Photomicrograph of a urine filtration membrane, 4× objective.
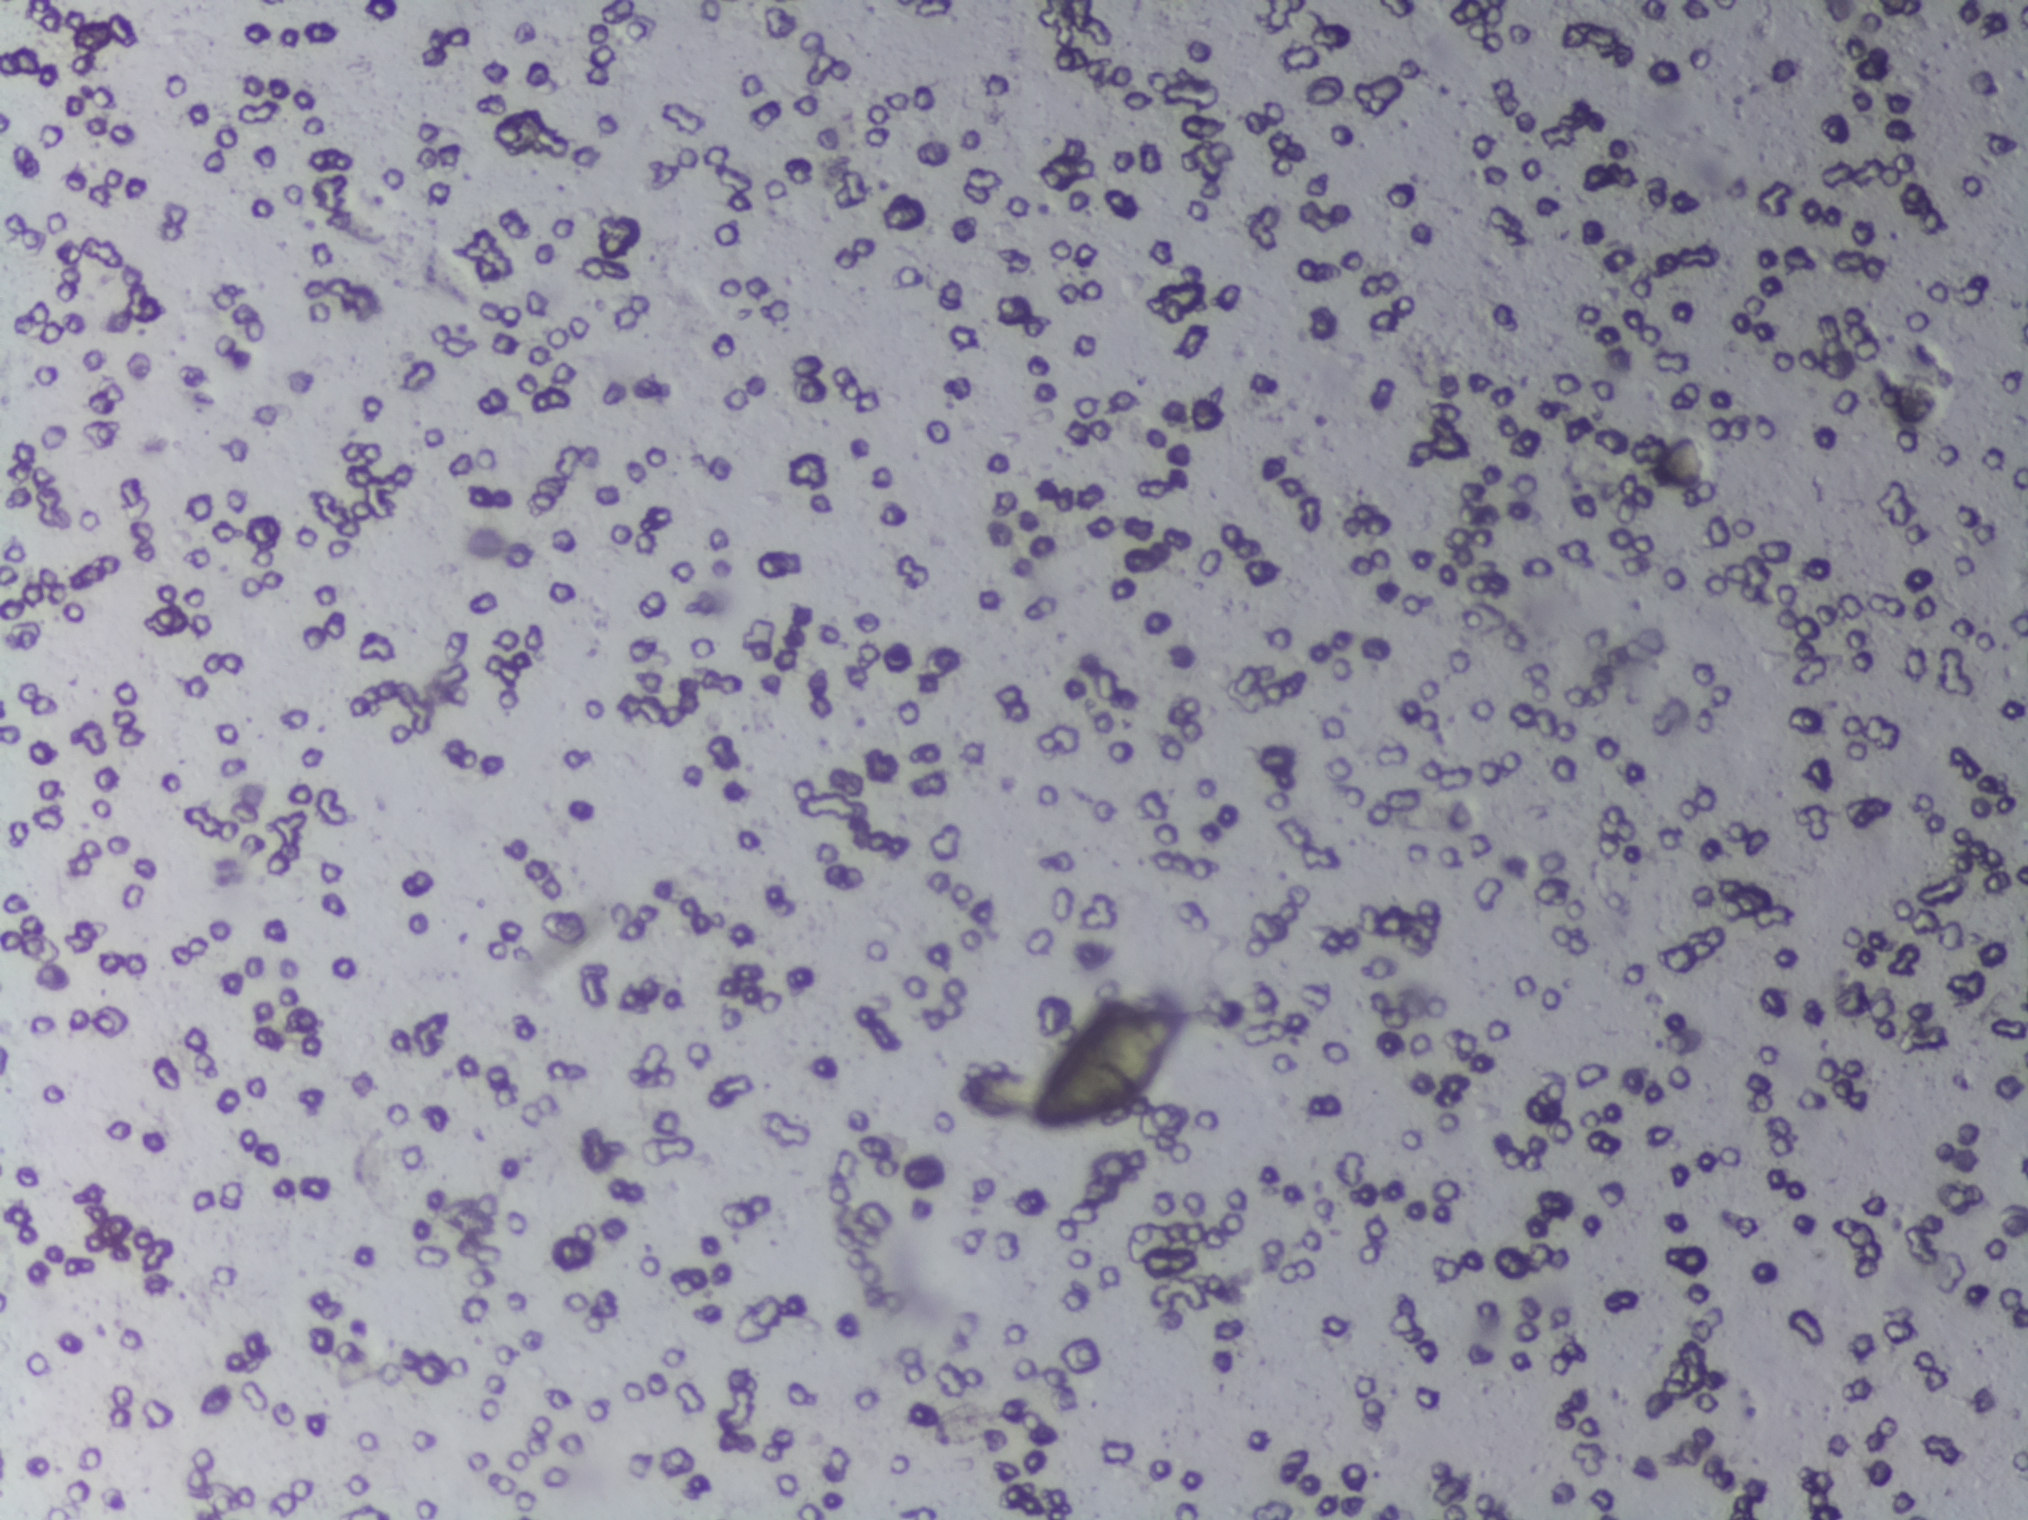
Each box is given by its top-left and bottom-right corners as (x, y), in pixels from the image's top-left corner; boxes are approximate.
The expert annotation outlines Schistosoma eggs at top-left (1031, 1011), bottom-right (1195, 1133). A single outlined area may contain several eggs.